Photograph from an automated digital microscope: urine filter membrane, 4× objective.
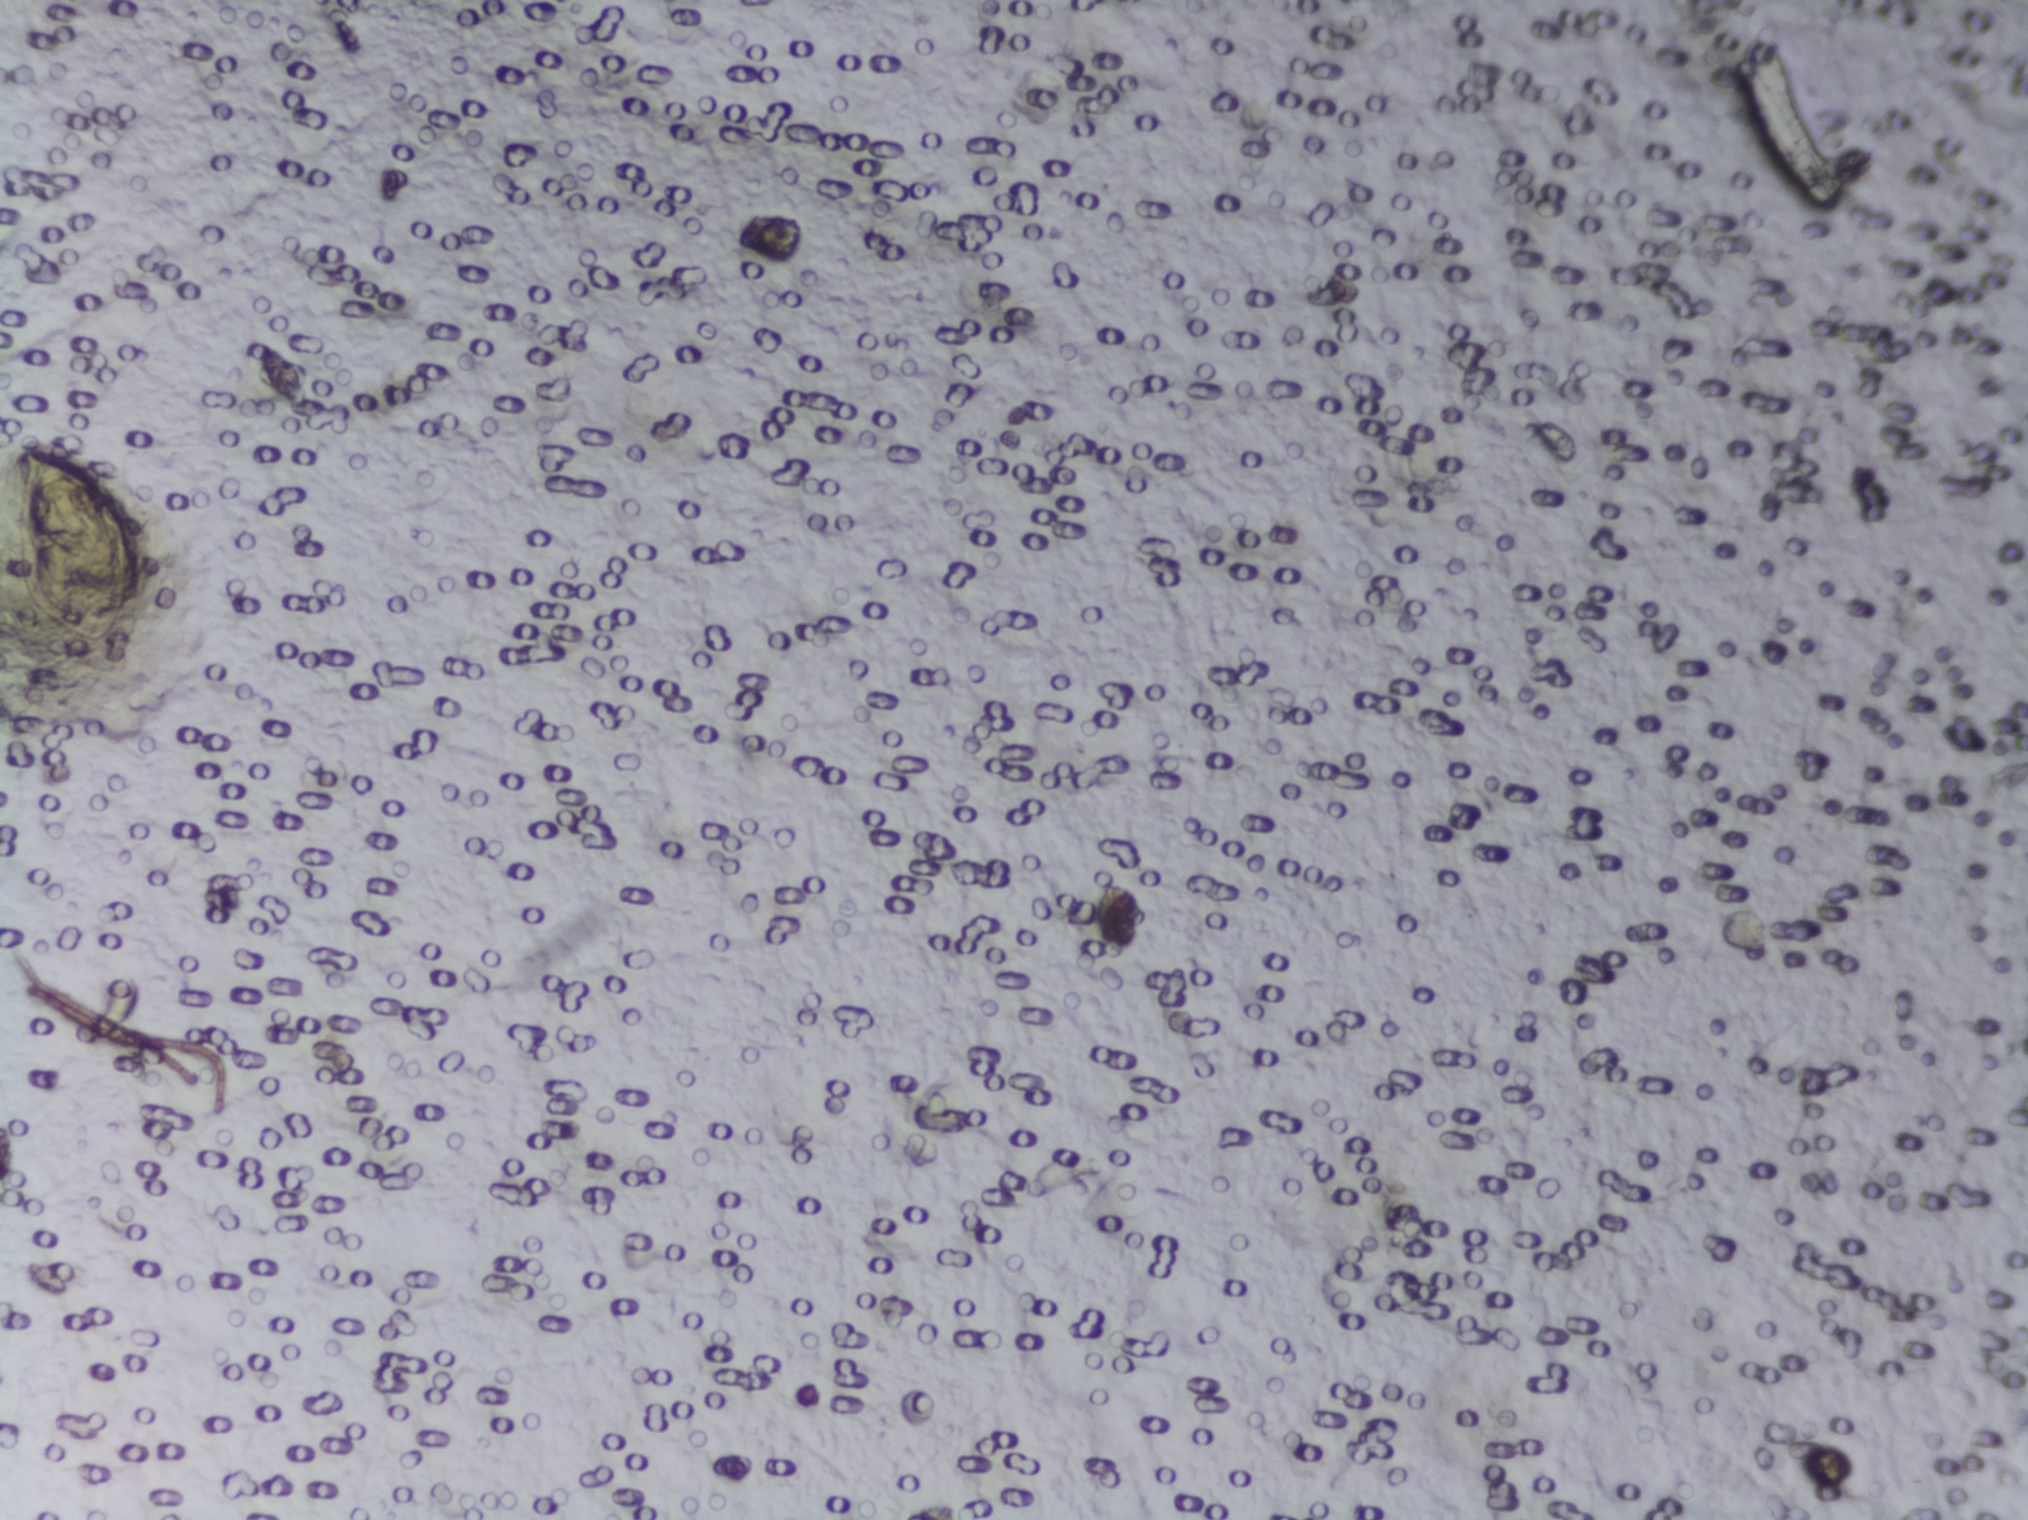
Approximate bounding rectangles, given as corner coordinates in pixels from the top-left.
Schistosoma eggs, outlined areas: (x1=15, y1=446, x2=139, y2=643). A single outlined area may contain several eggs.